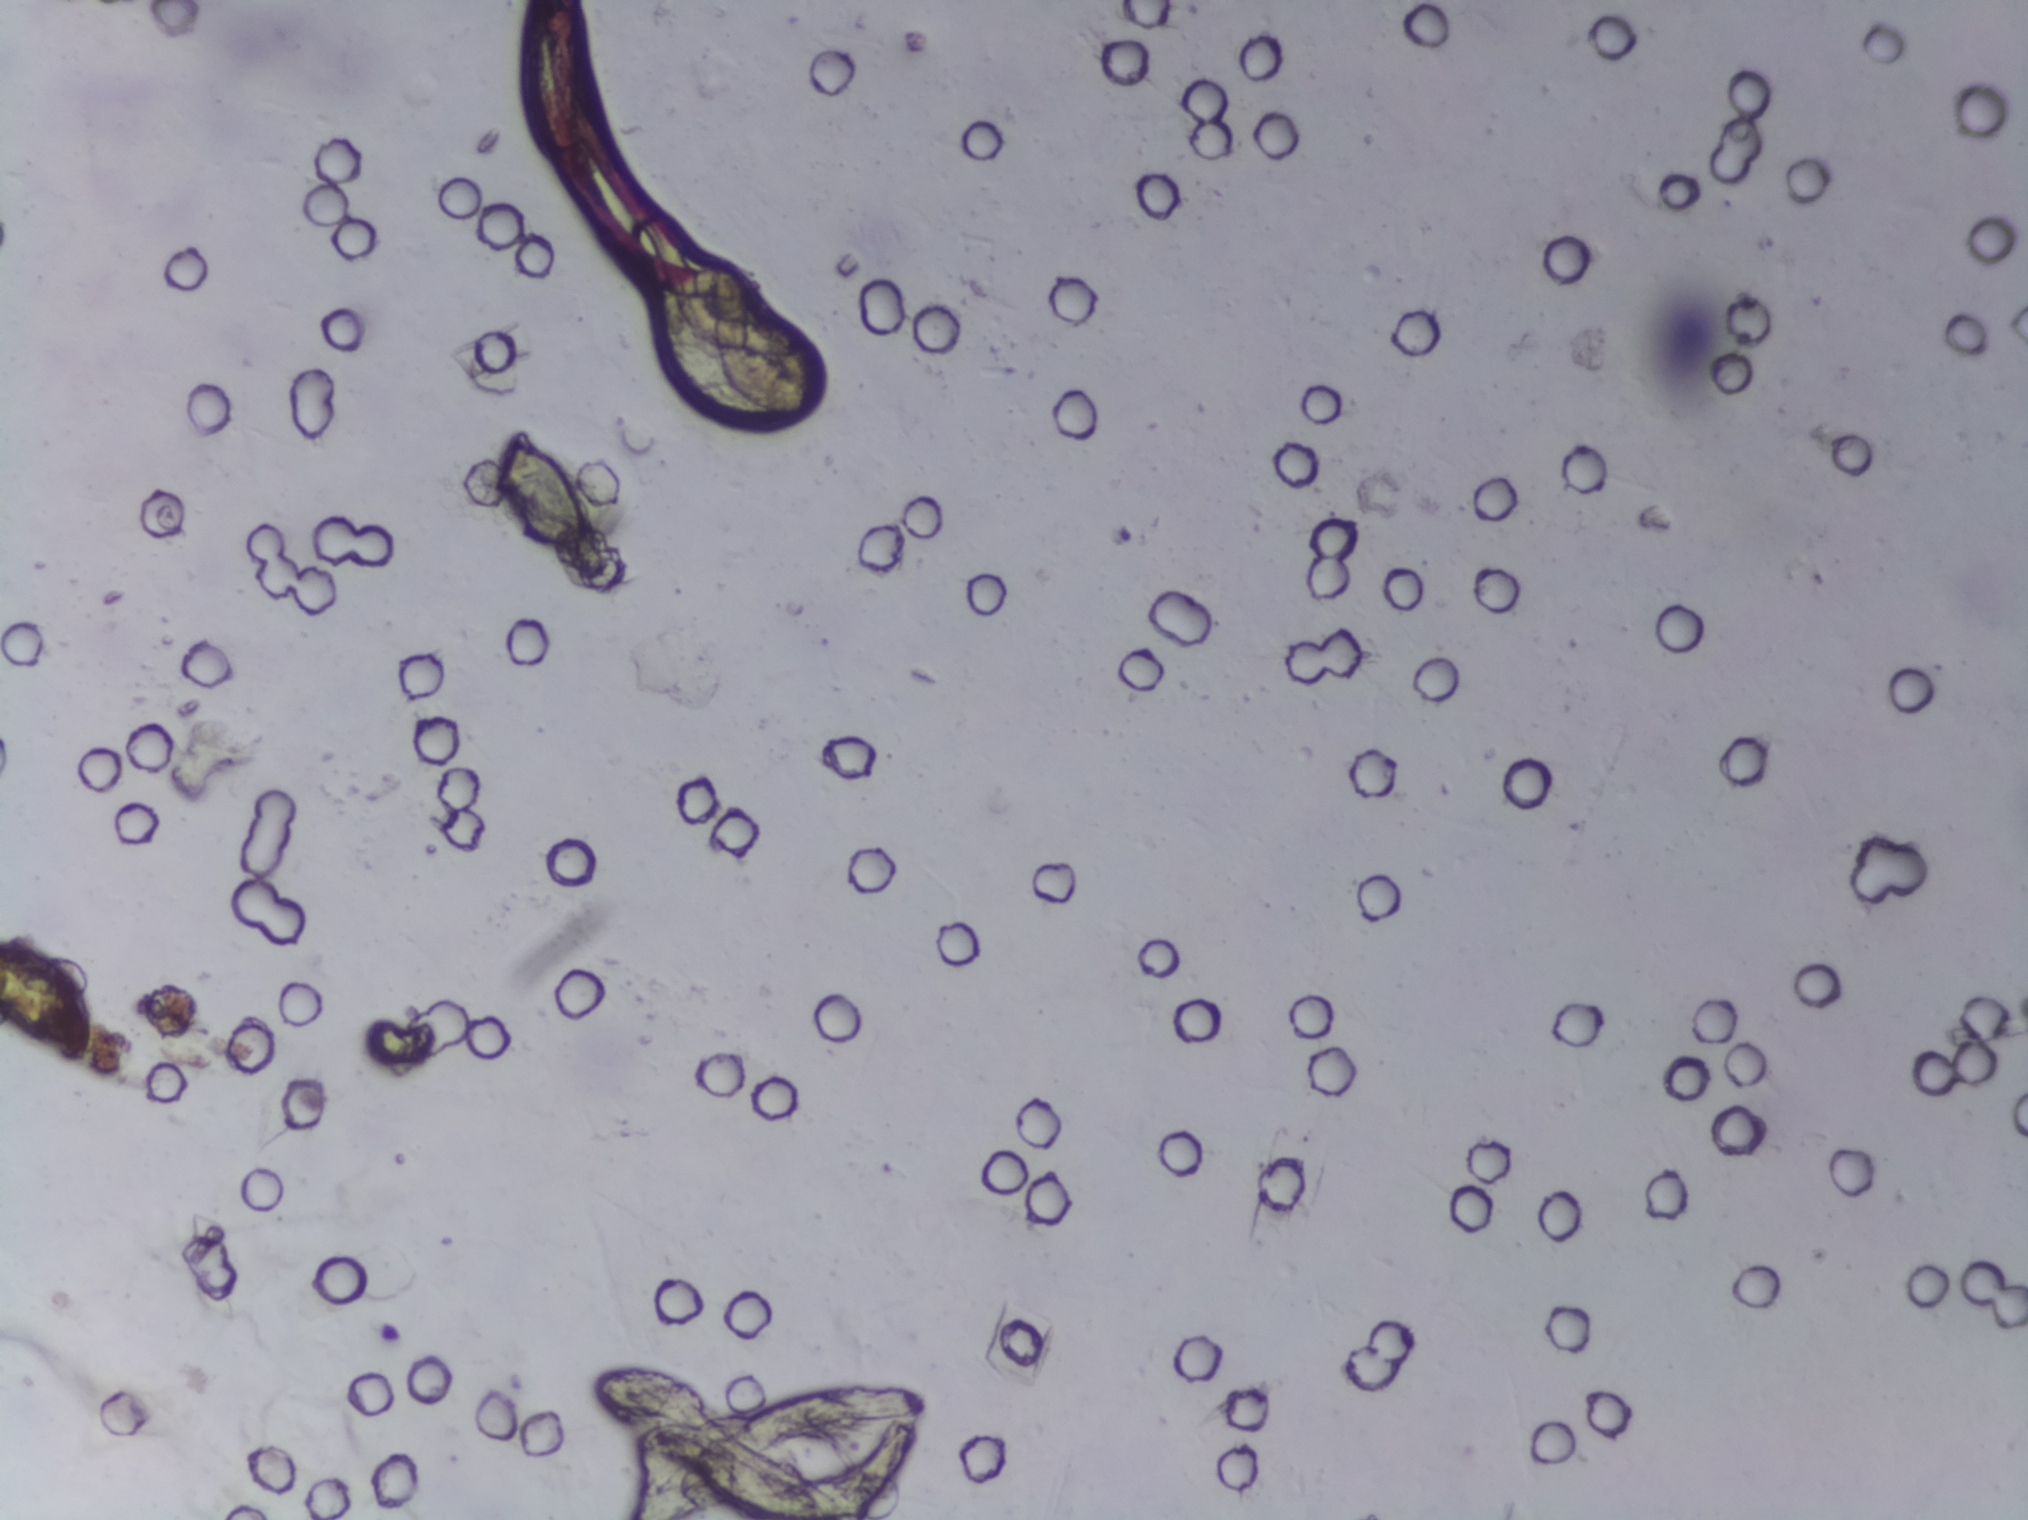
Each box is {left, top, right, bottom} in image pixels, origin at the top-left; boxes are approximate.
Schistosoma eggs are outlined in two areas of this image, listed from left to right: {0, 941, 90, 1057} (reaching the left edge of the frame) and {499, 438, 585, 547}. Eggs that touch can end up inside the same outlined area.
Photomicrograph of a urine filtration membrane, 4× objective. Field of view: about 1.5 mm wide and 1.1 mm high.